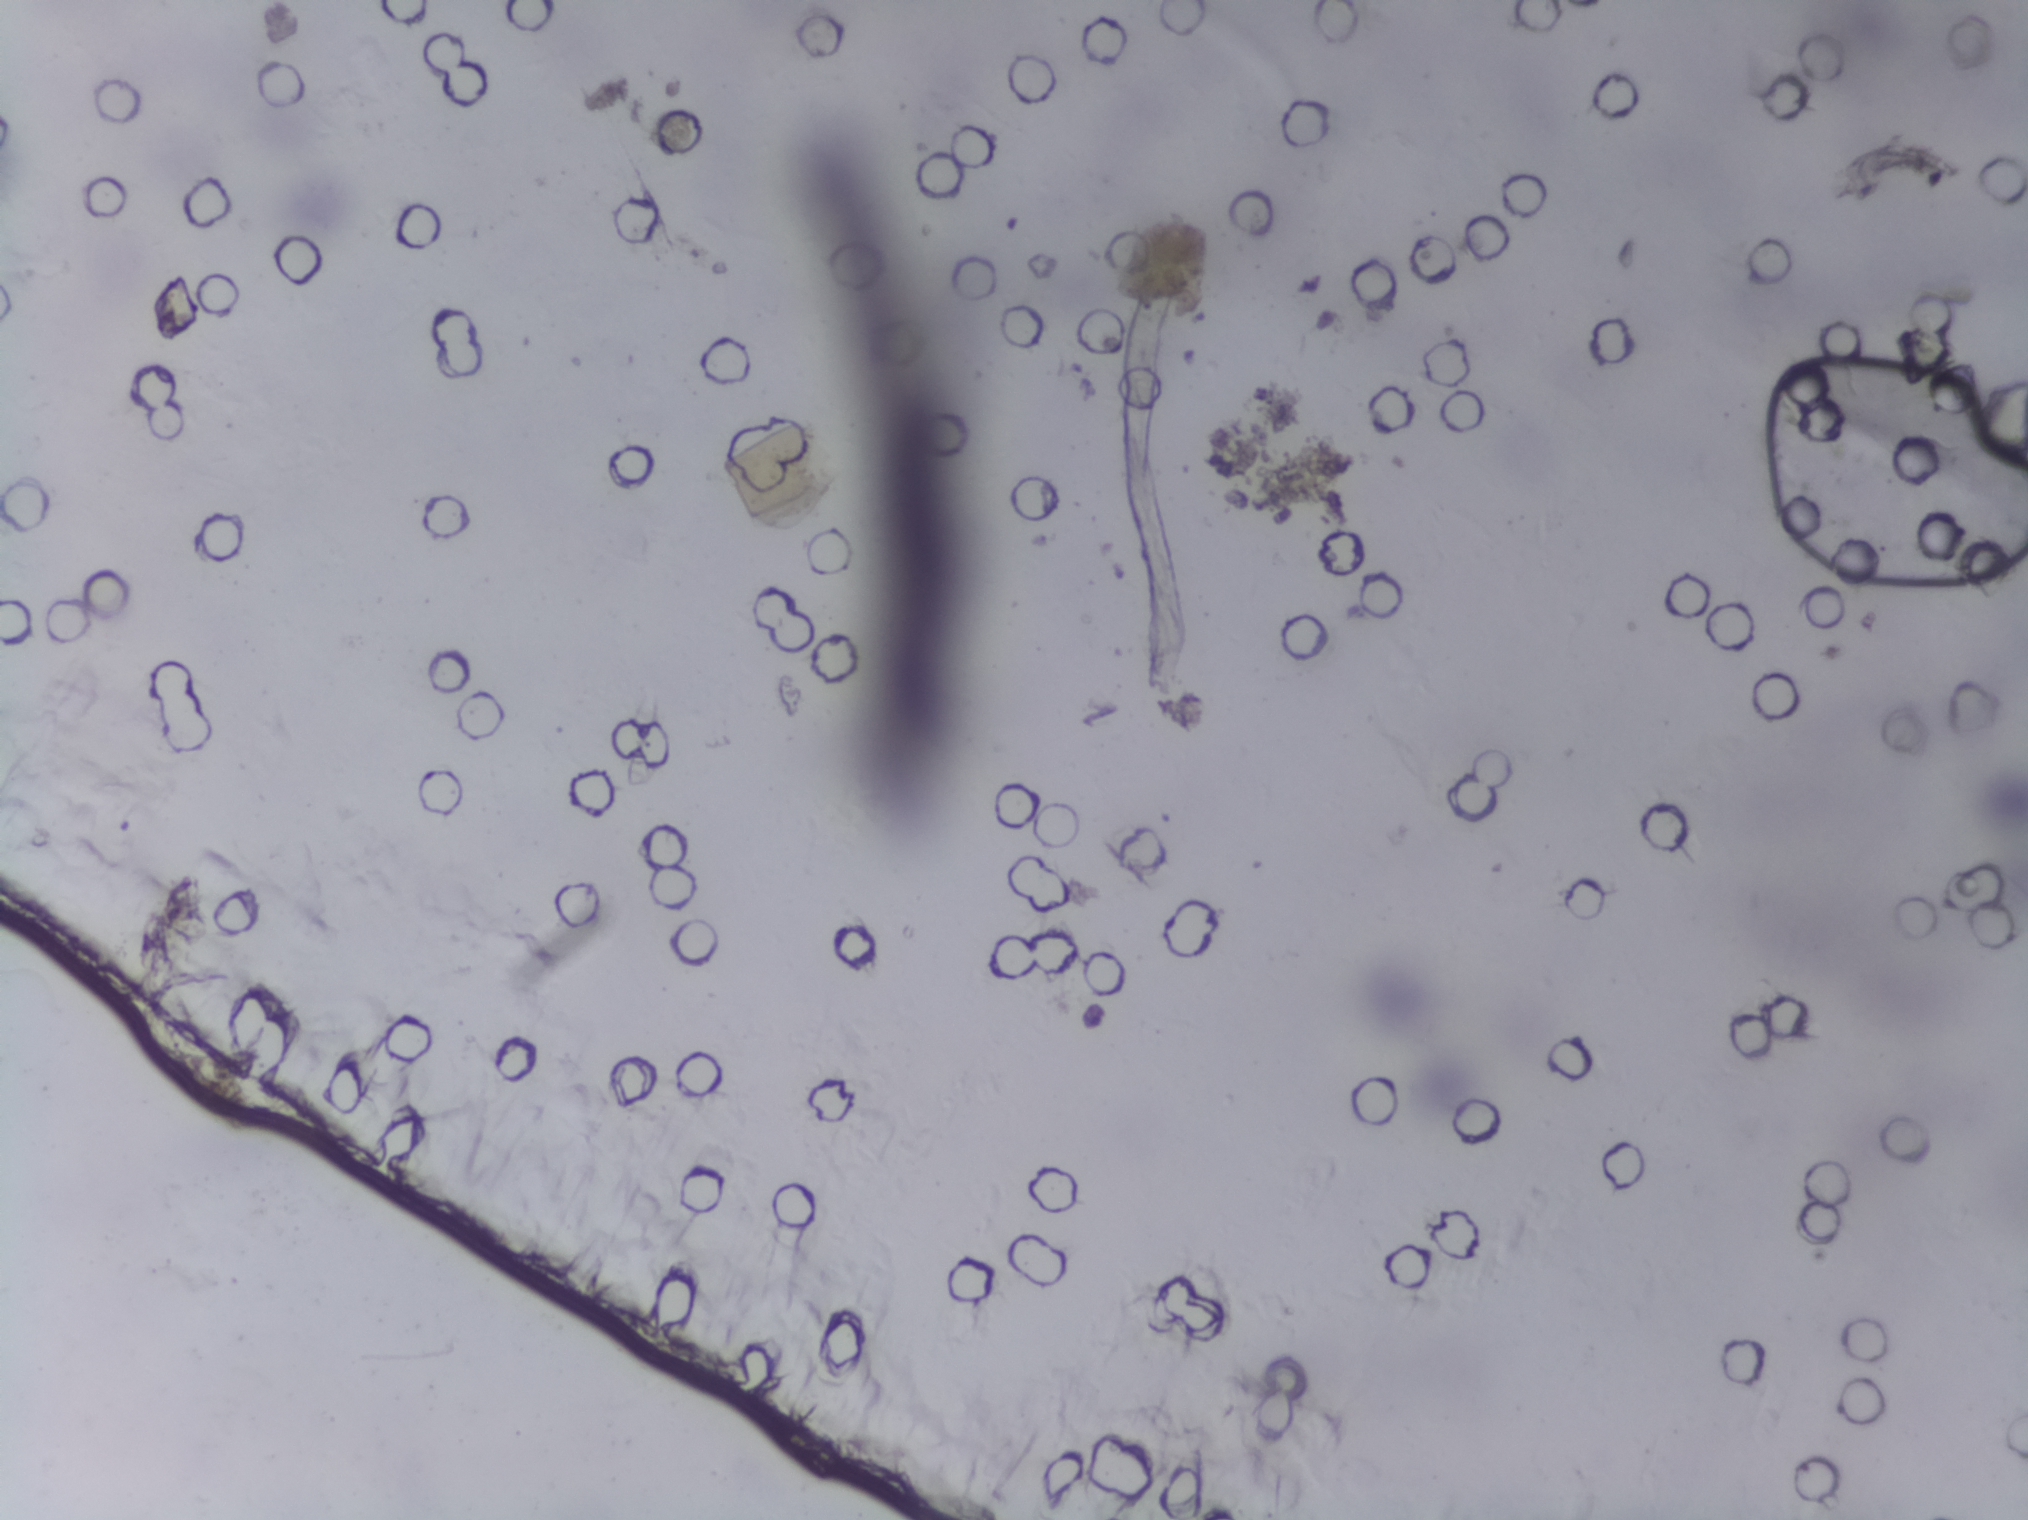
Microscope photograph (4× objective) of a membrane that a urine sample was filtered through.
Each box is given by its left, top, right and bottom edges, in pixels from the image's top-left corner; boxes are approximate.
Schistosoma eggs: none outlined.